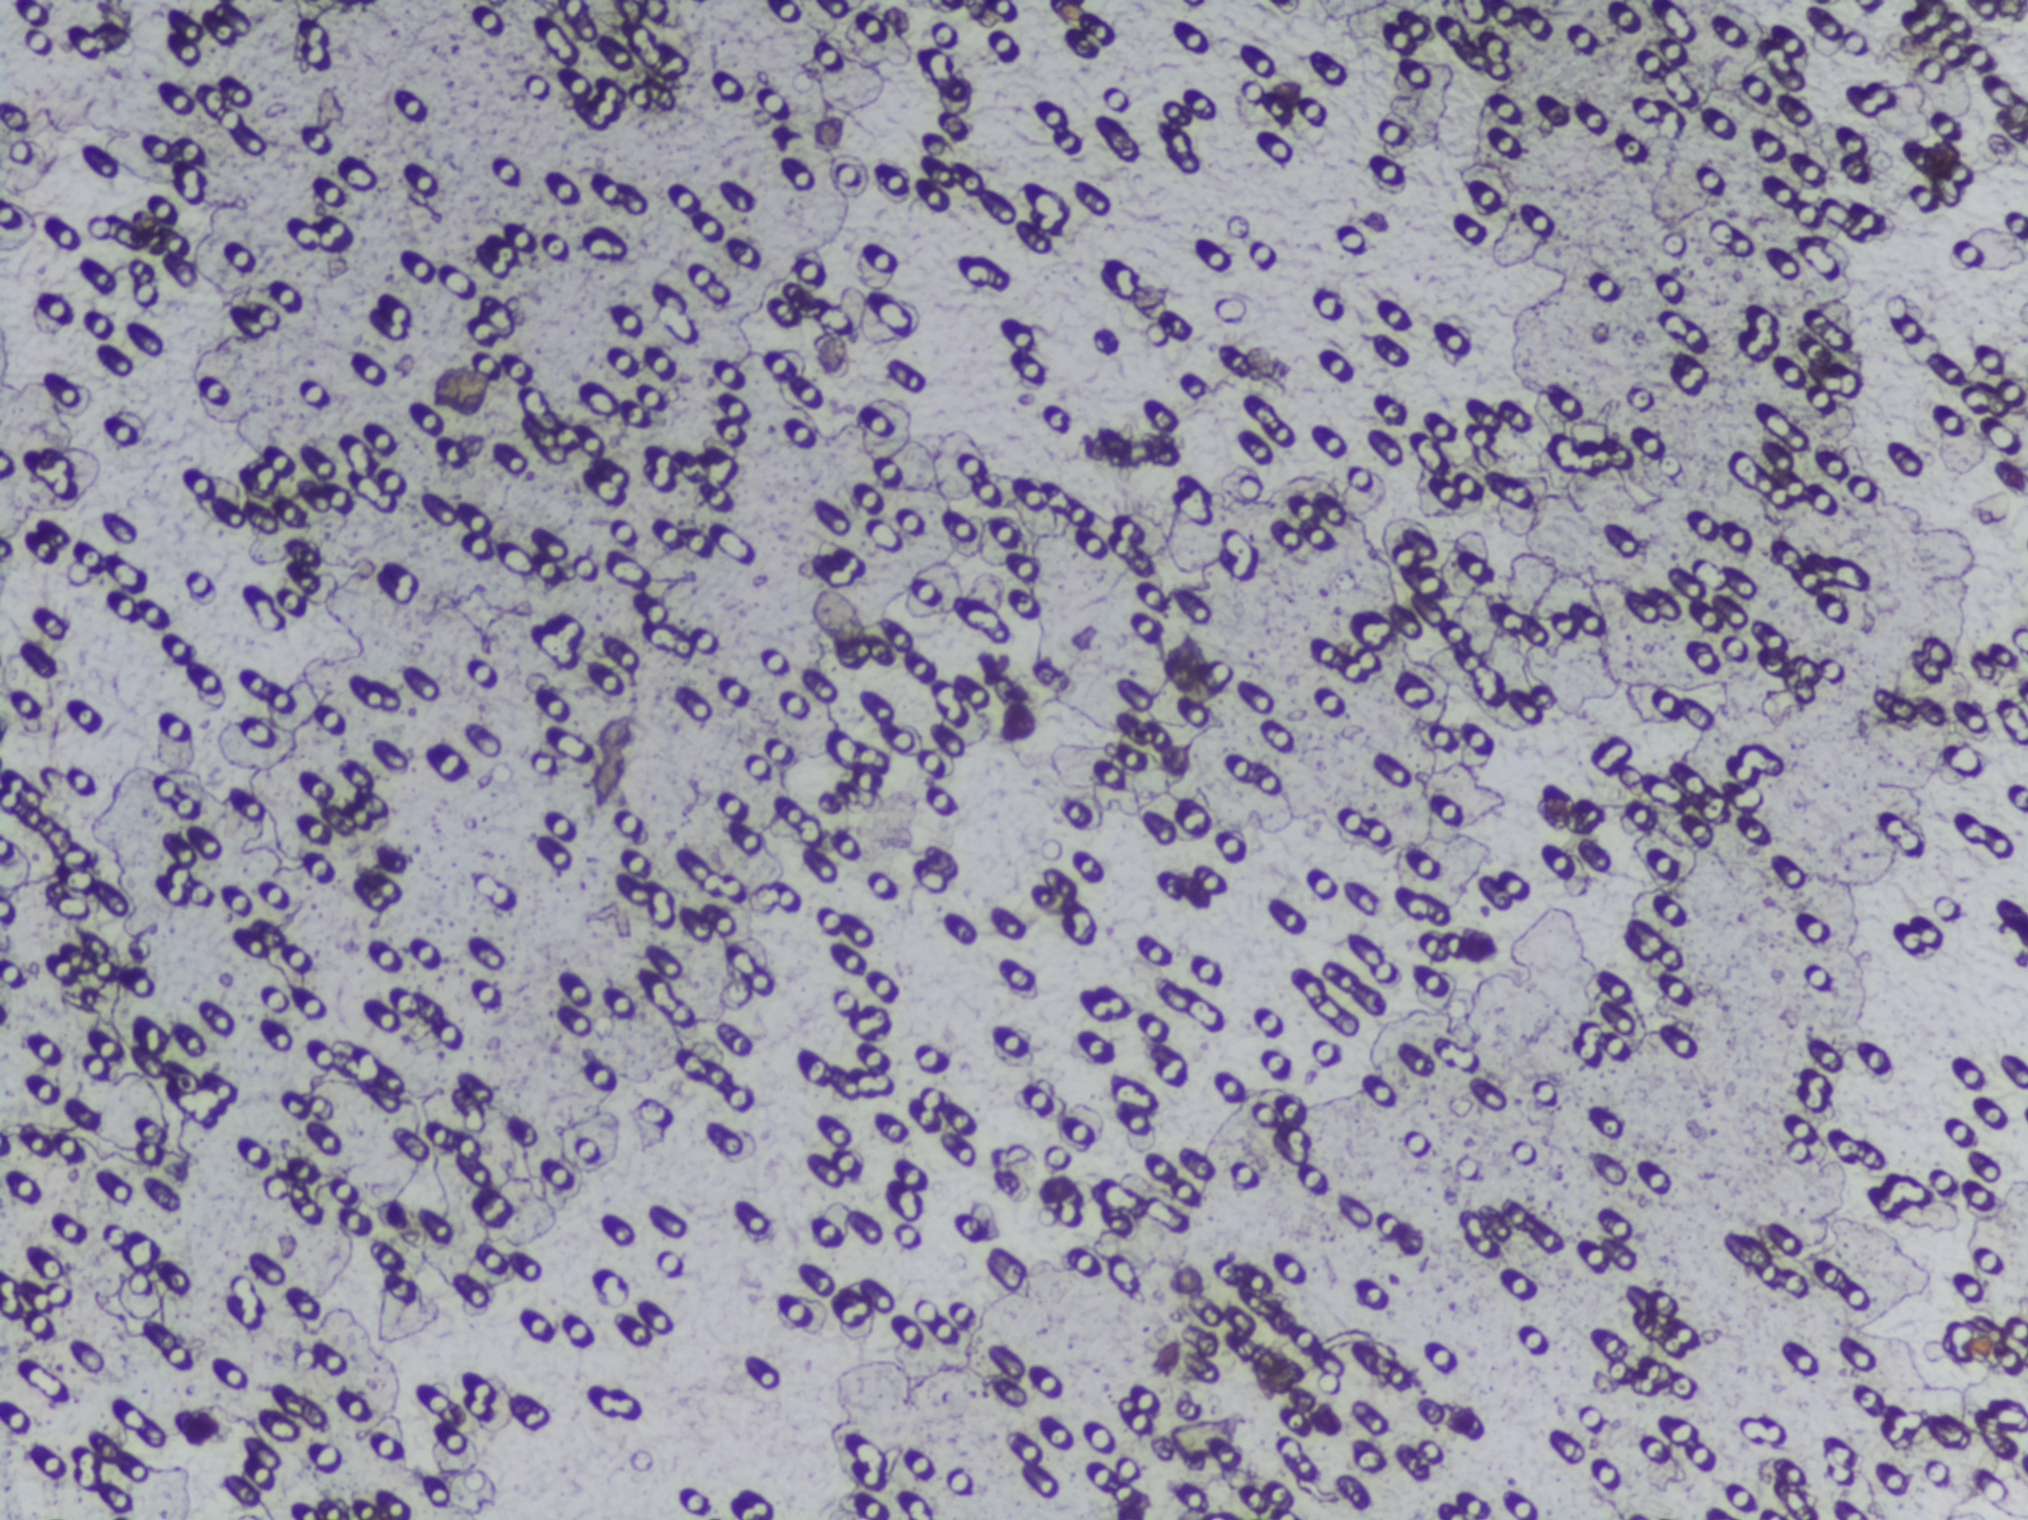
Photograph from an automated digital microscope: urine filter membrane, 4× objective.
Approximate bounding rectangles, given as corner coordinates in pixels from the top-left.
No area of this image was outlined as a Schistosoma egg.